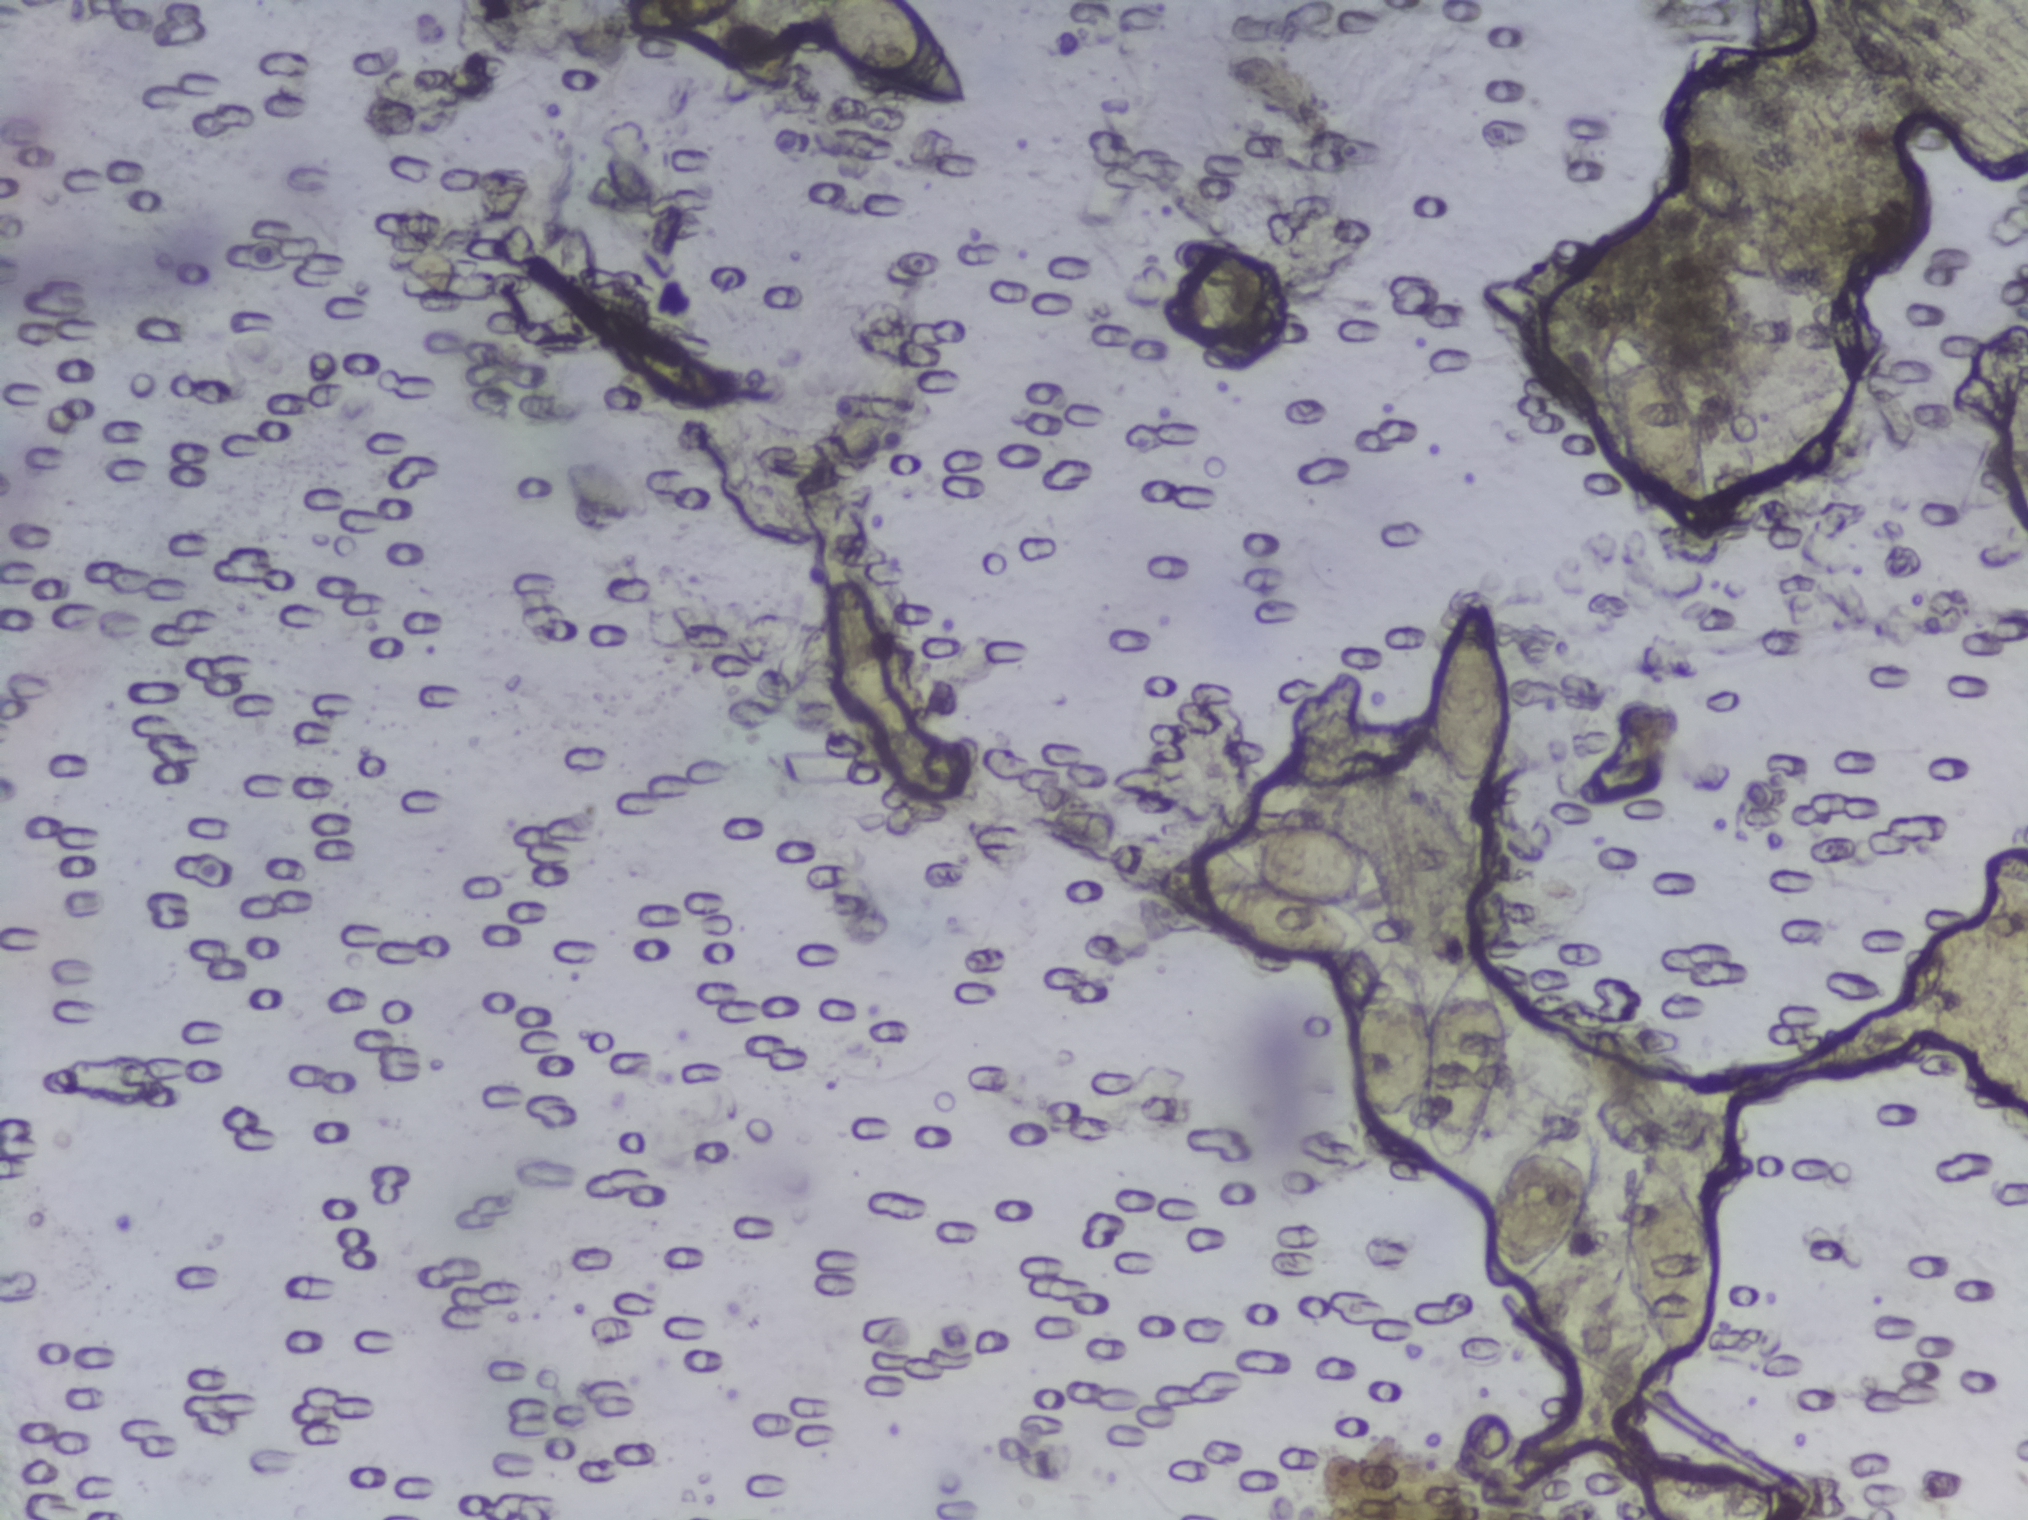
Photomicrograph of a urine filtration membrane, 4× objective.
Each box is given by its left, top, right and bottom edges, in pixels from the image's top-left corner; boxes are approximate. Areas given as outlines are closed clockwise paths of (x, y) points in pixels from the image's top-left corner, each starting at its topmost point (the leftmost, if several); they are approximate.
Outlined Schistosoma egg areas, left to right:
1. box (left=624, top=0, right=743, bottom=31) (reaching the top edge of the frame)
2. box (left=796, top=0, right=975, bottom=106) (reaching the top edge of the frame)
3. outline (1295, 821), (1337, 827), (1388, 869), (1393, 900), (1359, 907), (1375, 925), (1379, 946), (1388, 940), (1412, 961), (1430, 1018), (1443, 976), (1470, 945), (1480, 947), (1499, 981), (1508, 1077), (1482, 1141), (1458, 1167), (1437, 1158), (1425, 1133), (1416, 1161), (1402, 1172), (1390, 1172), (1365, 1145), (1343, 1041), (1355, 992), (1379, 948), (1352, 959), (1269, 951), (1221, 923), (1200, 898), (1208, 882), (1244, 877), (1219, 857), (1222, 839) (a cluster of eggs)
4. box (left=1426, top=597, right=1510, bottom=795)
5. box (left=1479, top=1109, right=1600, bottom=1292)
6. box (left=1596, top=329, right=1717, bottom=546)
7. box (left=1622, top=1150, right=1721, bottom=1362)
An outlined area can hold more than one egg.